Photomicrograph of a urine filtration membrane, 4× objective.
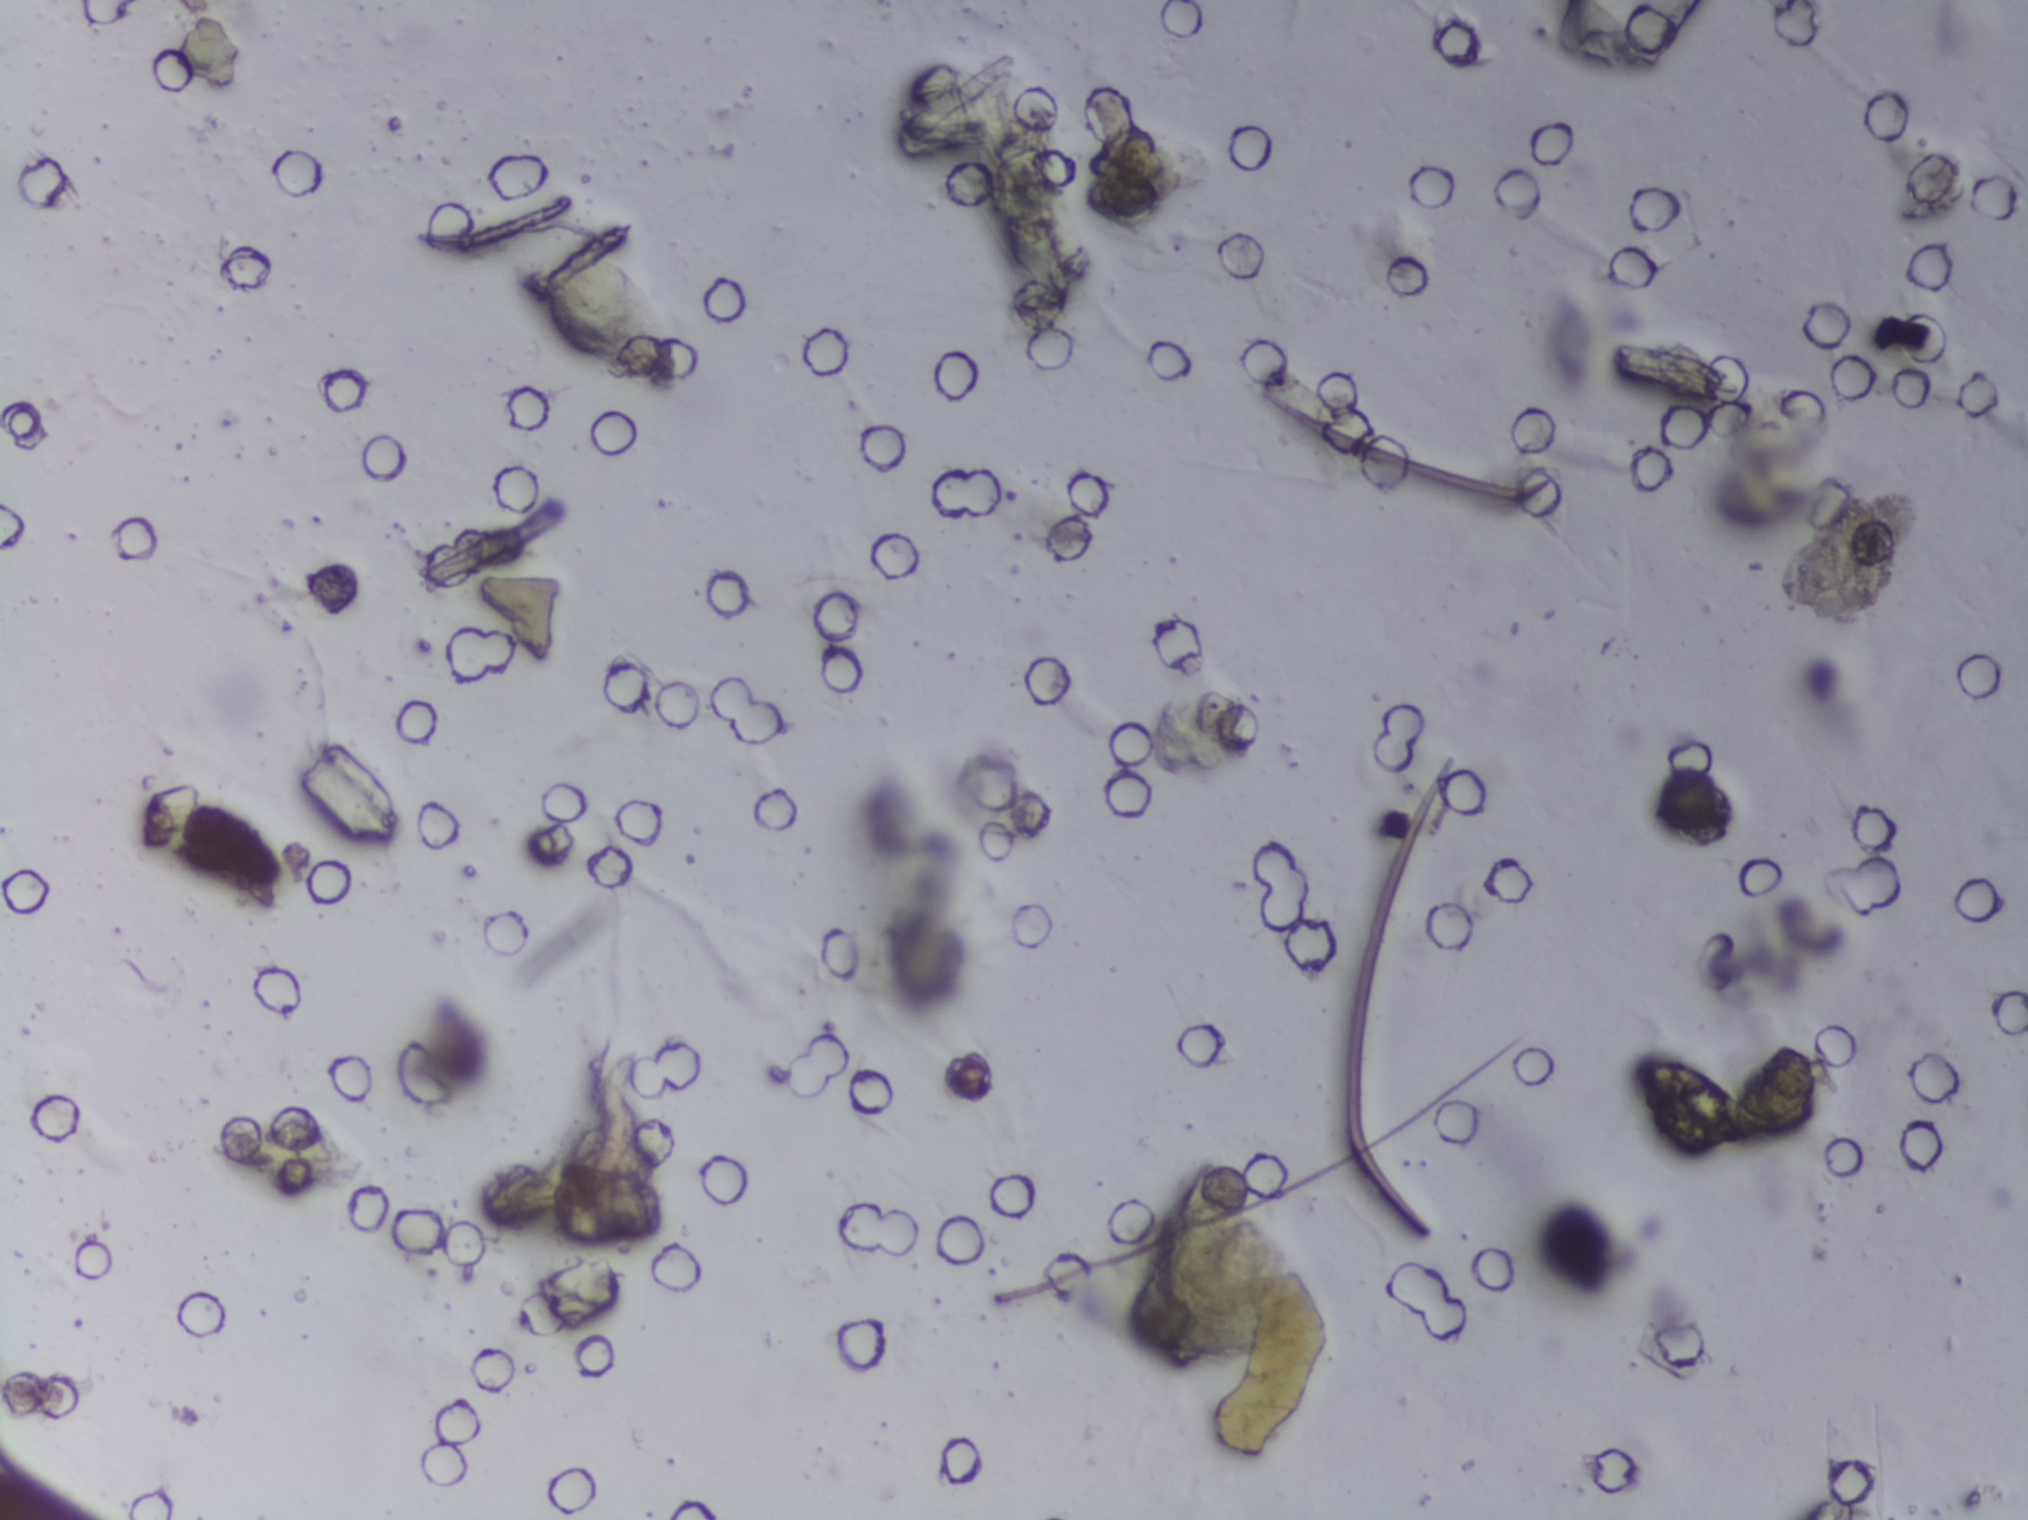
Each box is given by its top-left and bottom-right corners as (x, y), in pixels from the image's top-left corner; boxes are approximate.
Schistosoma eggs: none outlined.